Microscope photograph (4× objective) of a membrane that a urine sample was filtered through. The image covers about 1.5 × 1.1 mm of the membrane.
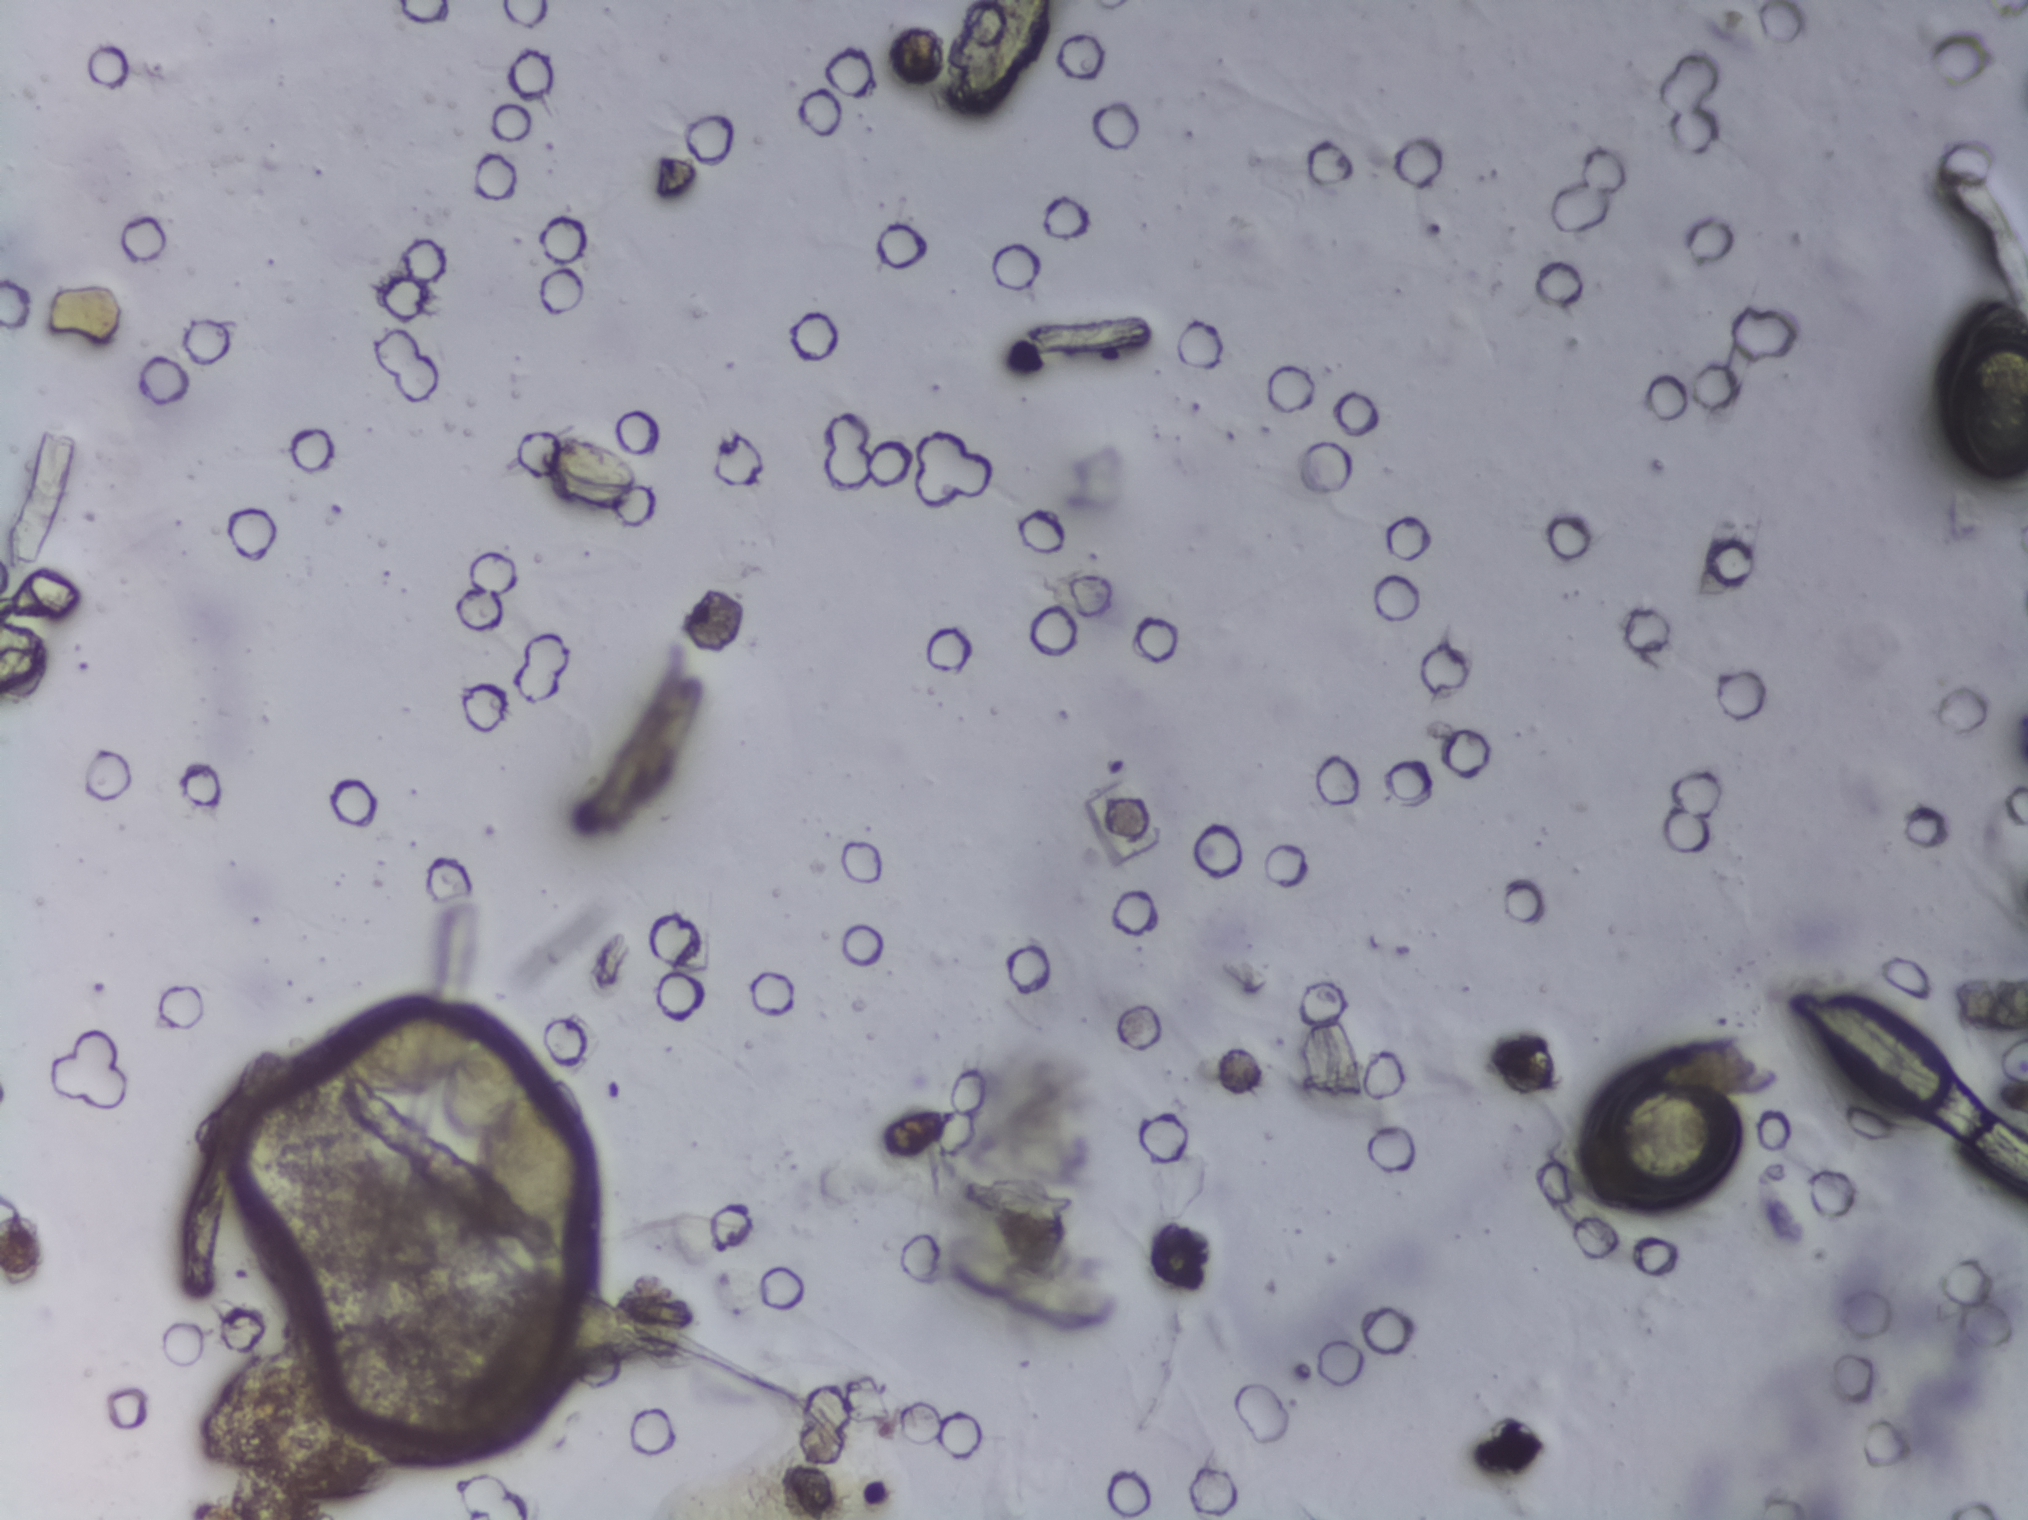
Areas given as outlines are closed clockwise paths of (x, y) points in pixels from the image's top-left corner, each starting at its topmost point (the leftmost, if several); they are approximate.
Schistosoma eggs are outlined in one area of this image: outline (440, 1000), (476, 1000), (483, 1029), (500, 1017), (518, 1023), (526, 1067), (521, 1092), (558, 1072), (589, 1112), (594, 1164), (584, 1188), (525, 1230), (489, 1229), (474, 1195), (474, 1160), (483, 1141), (459, 1142), (448, 1135), (433, 1087), (361, 1092), (332, 1073), (316, 1047), (318, 1033), (336, 1022). A single outlined area may contain several eggs.